Urine filtration membrane under a 4× objective, photographed by an automated digital microscope.
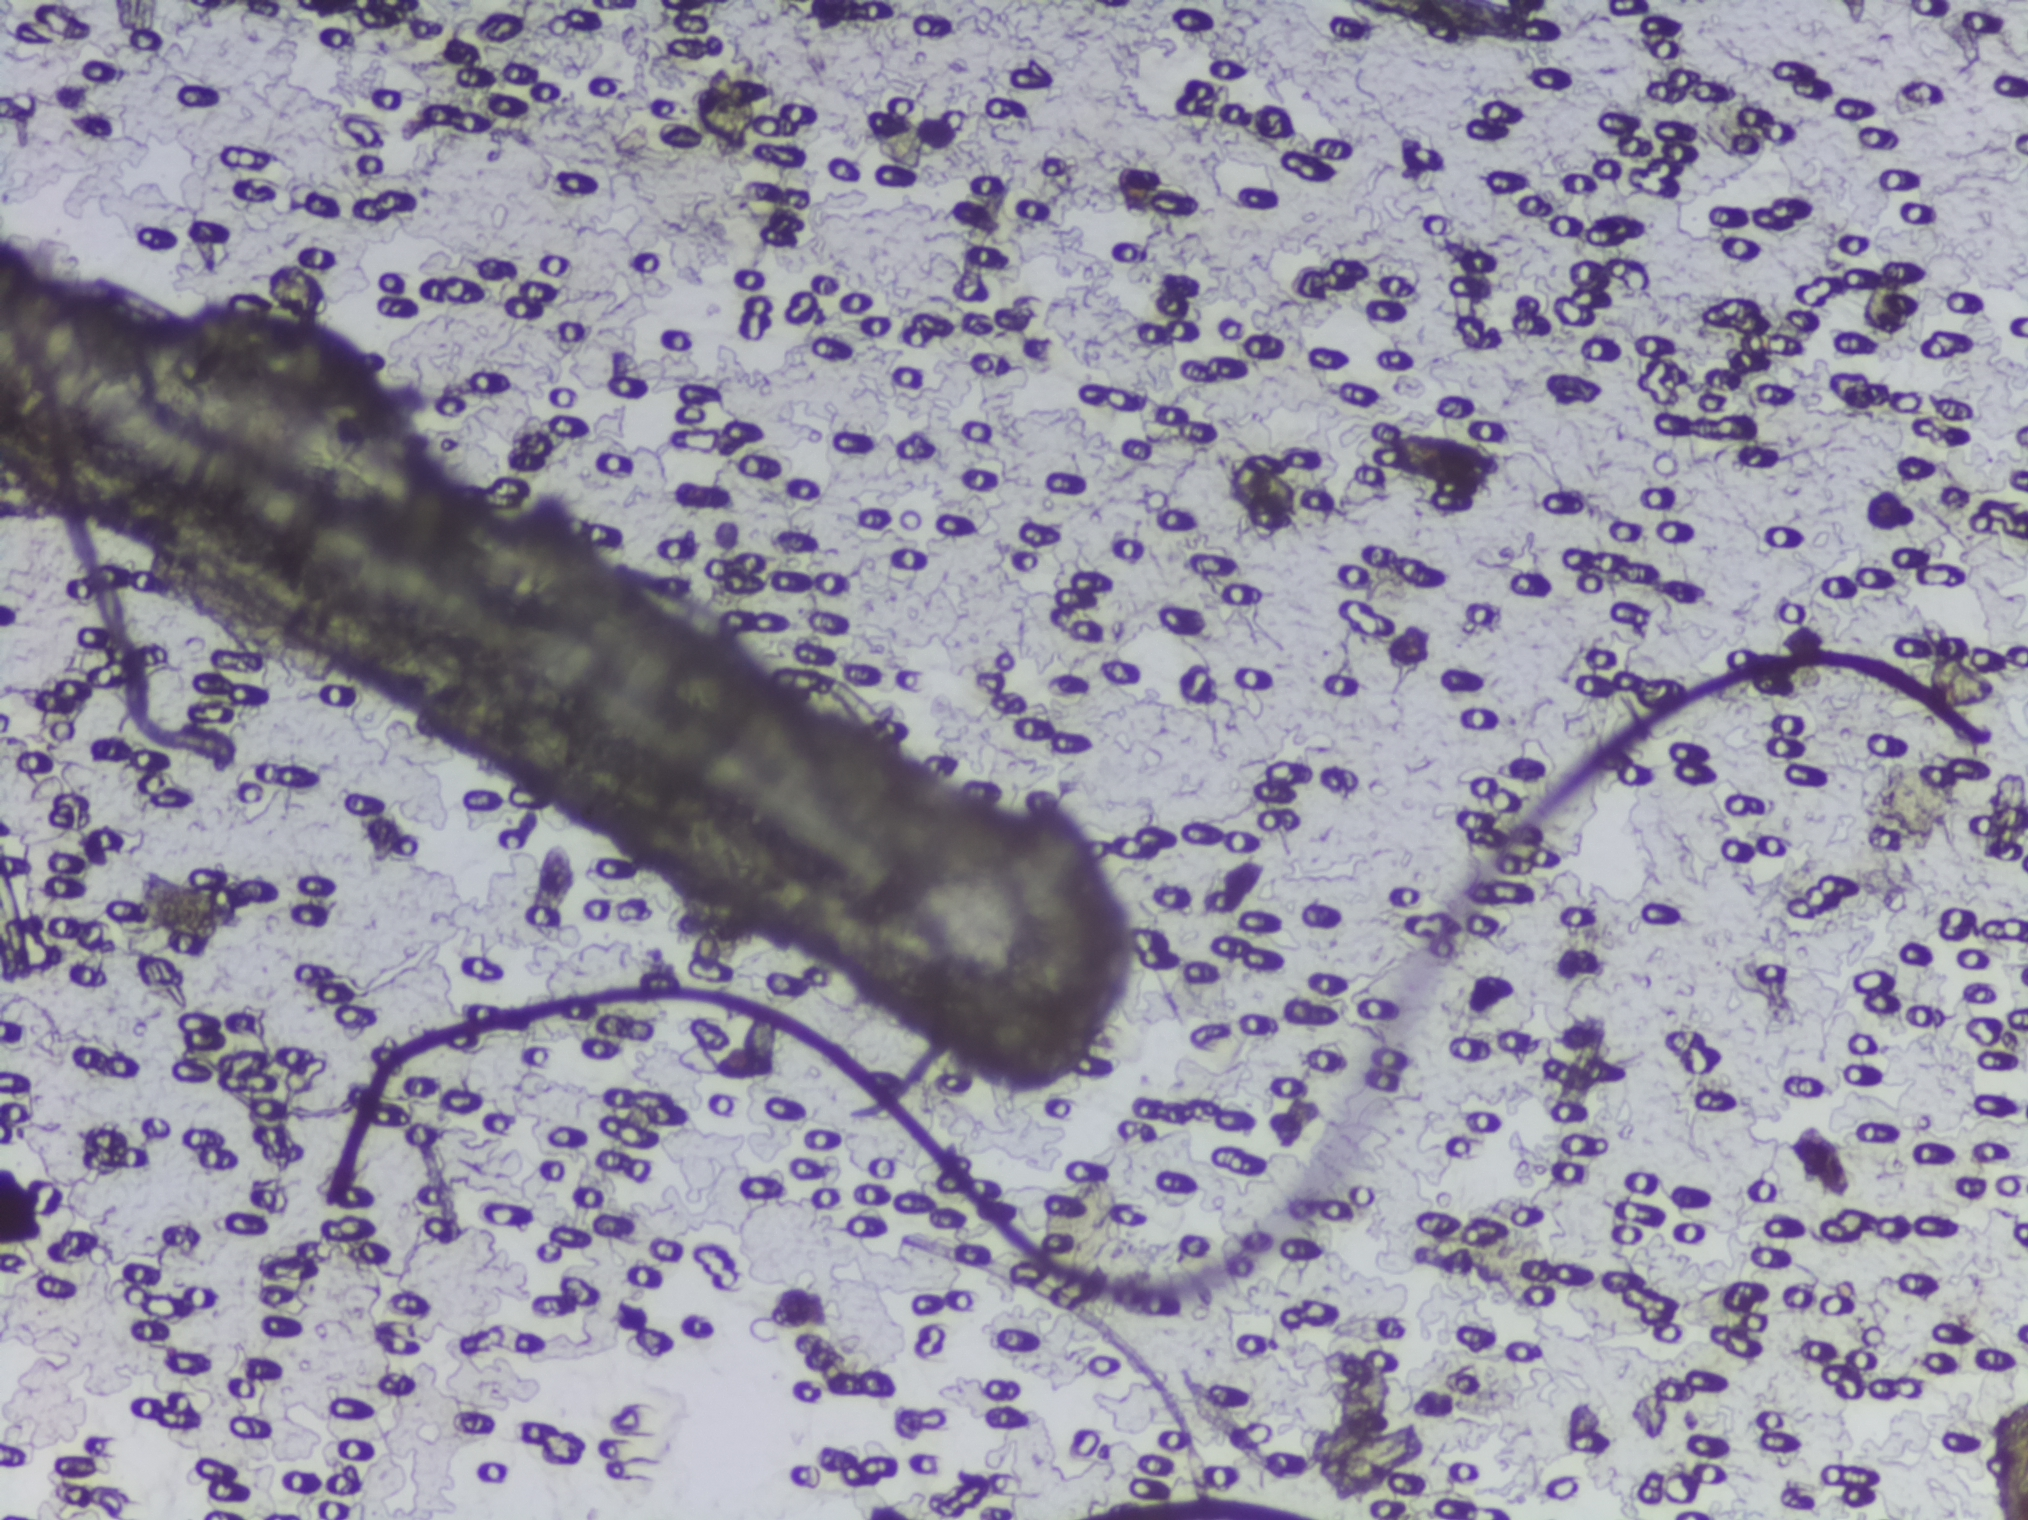
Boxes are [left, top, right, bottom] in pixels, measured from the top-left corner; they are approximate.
Schistosoma eggs are outlined in one area of this image: [1038, 1167, 1128, 1309]. An outlined area can hold more than one egg.